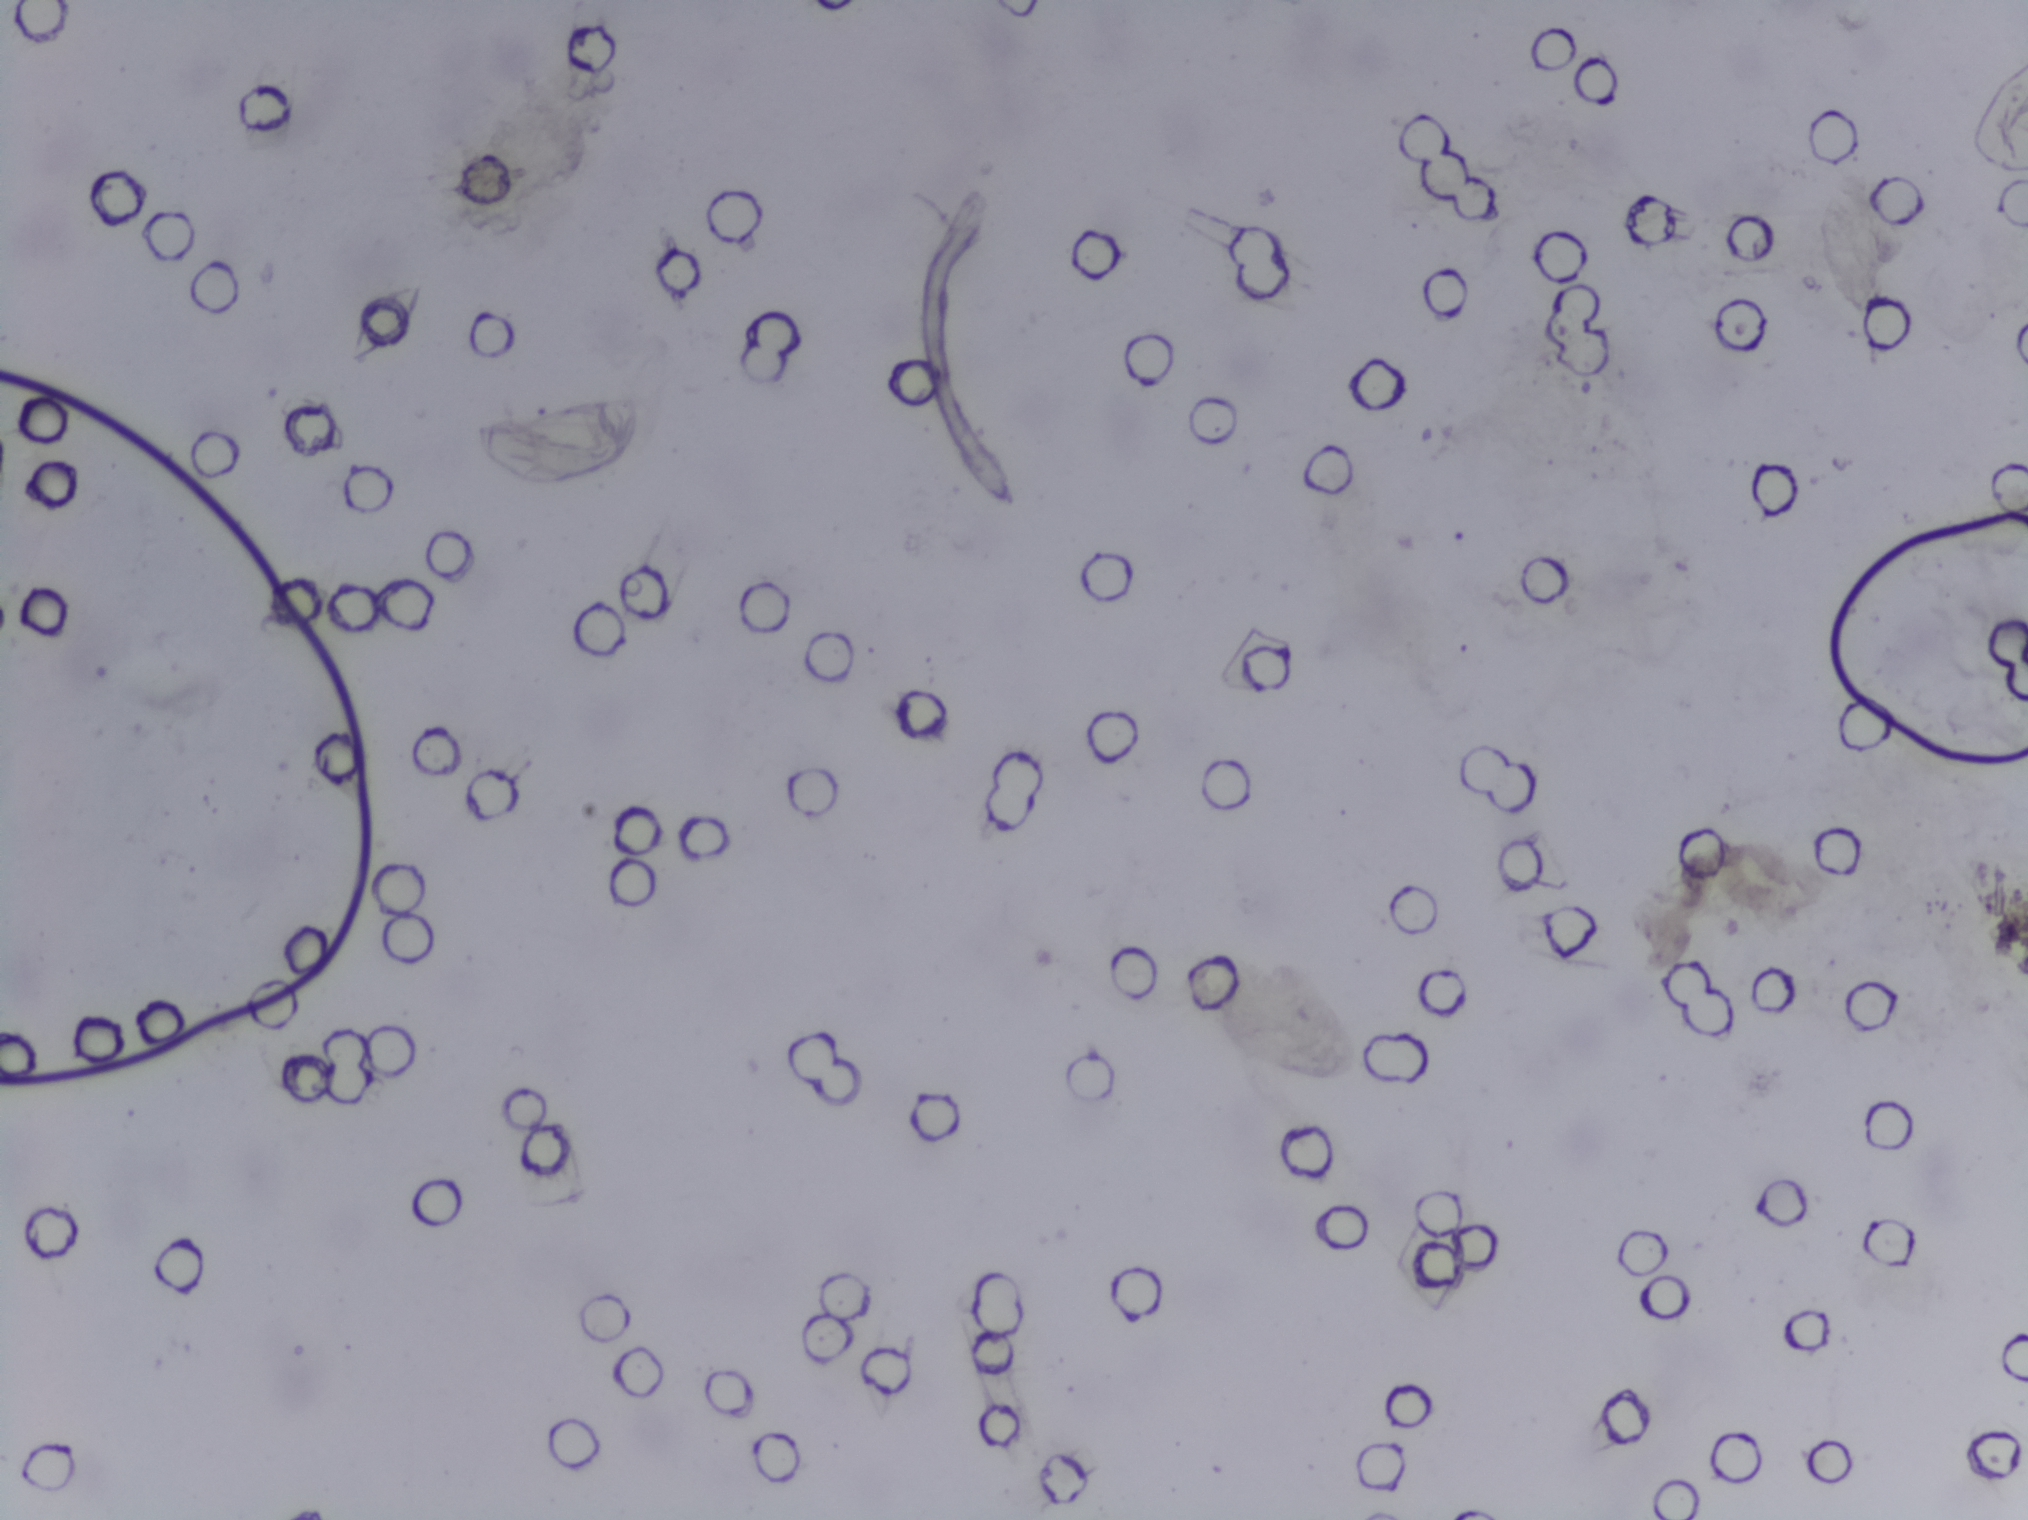
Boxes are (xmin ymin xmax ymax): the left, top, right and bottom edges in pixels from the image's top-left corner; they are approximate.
Schistosoma egg areas, outlined: (xmin=473 ymin=392 xmax=651 ymax=484). The marked pixels themselves, not the box around them, cover about 0.4% of the image. An outlined area can hold more than one egg.
Urine filter membrane photographed through a 4× microscope objective. The field of view is about 1.5 mm × 1.1 mm.